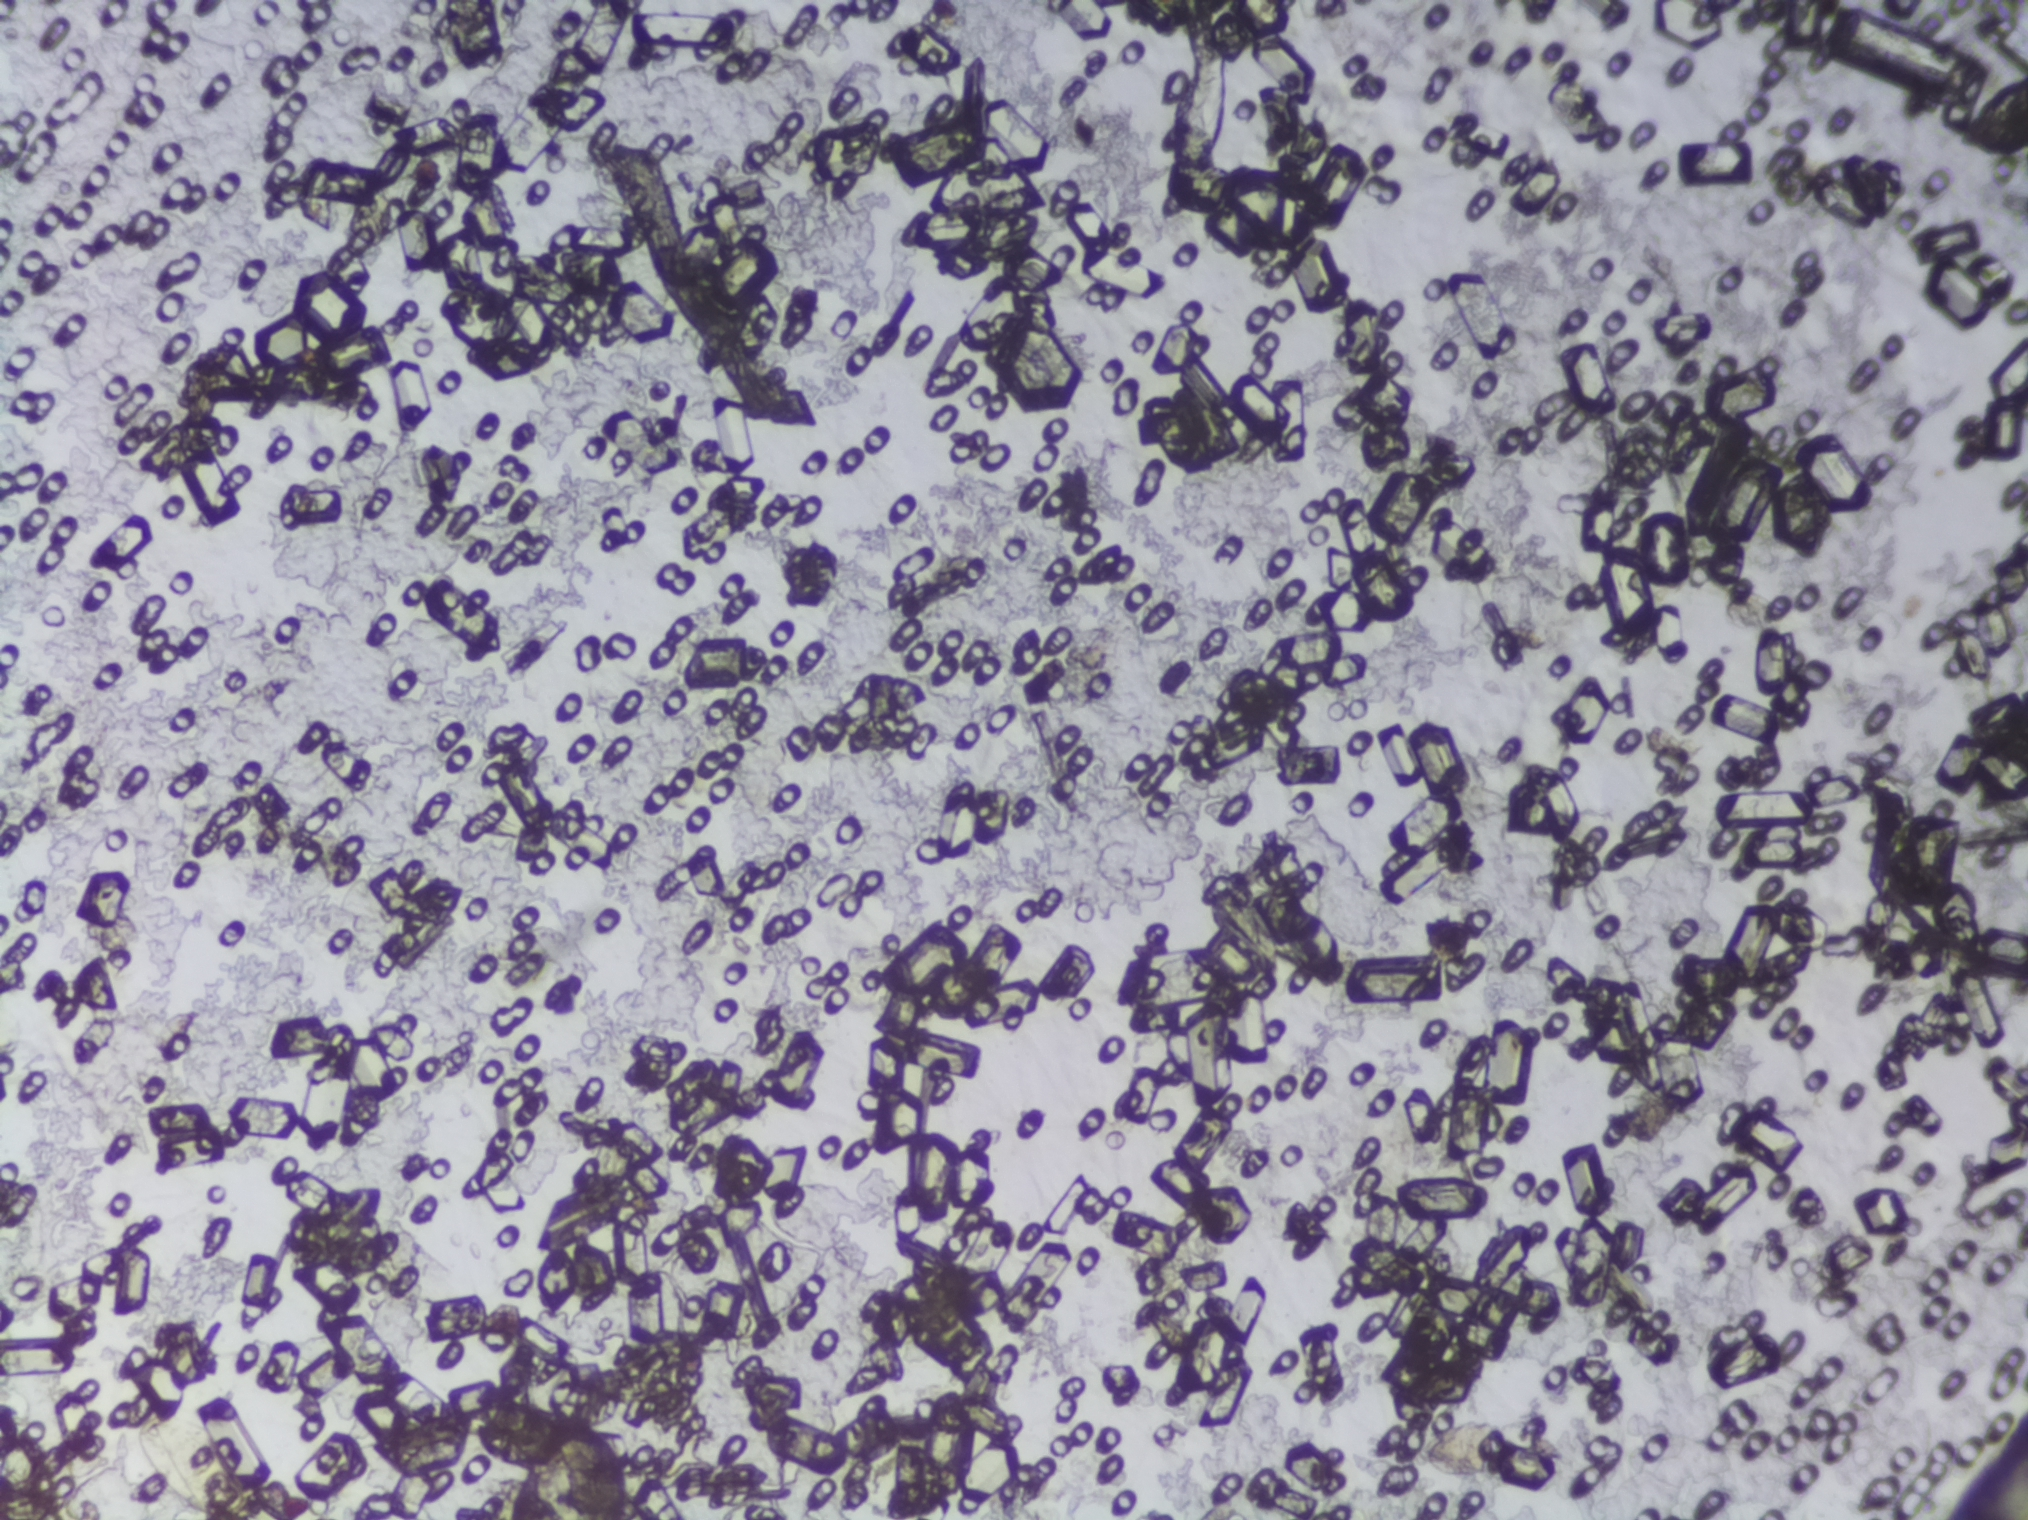
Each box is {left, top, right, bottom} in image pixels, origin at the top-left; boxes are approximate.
Areas outlined as Schistosoma eggs, left to right:
1. {133, 1412, 270, 1519} (reaching the bottom edge of the frame)
2. {1966, 72, 2027, 154} (reaching the right edge of the frame)
A single outlined area may contain several eggs.
One field of view of a urine filter membrane, 4× objective, 2028 × 1520 pixels. Field of view: about 1.5 mm wide and 1.1 mm high.